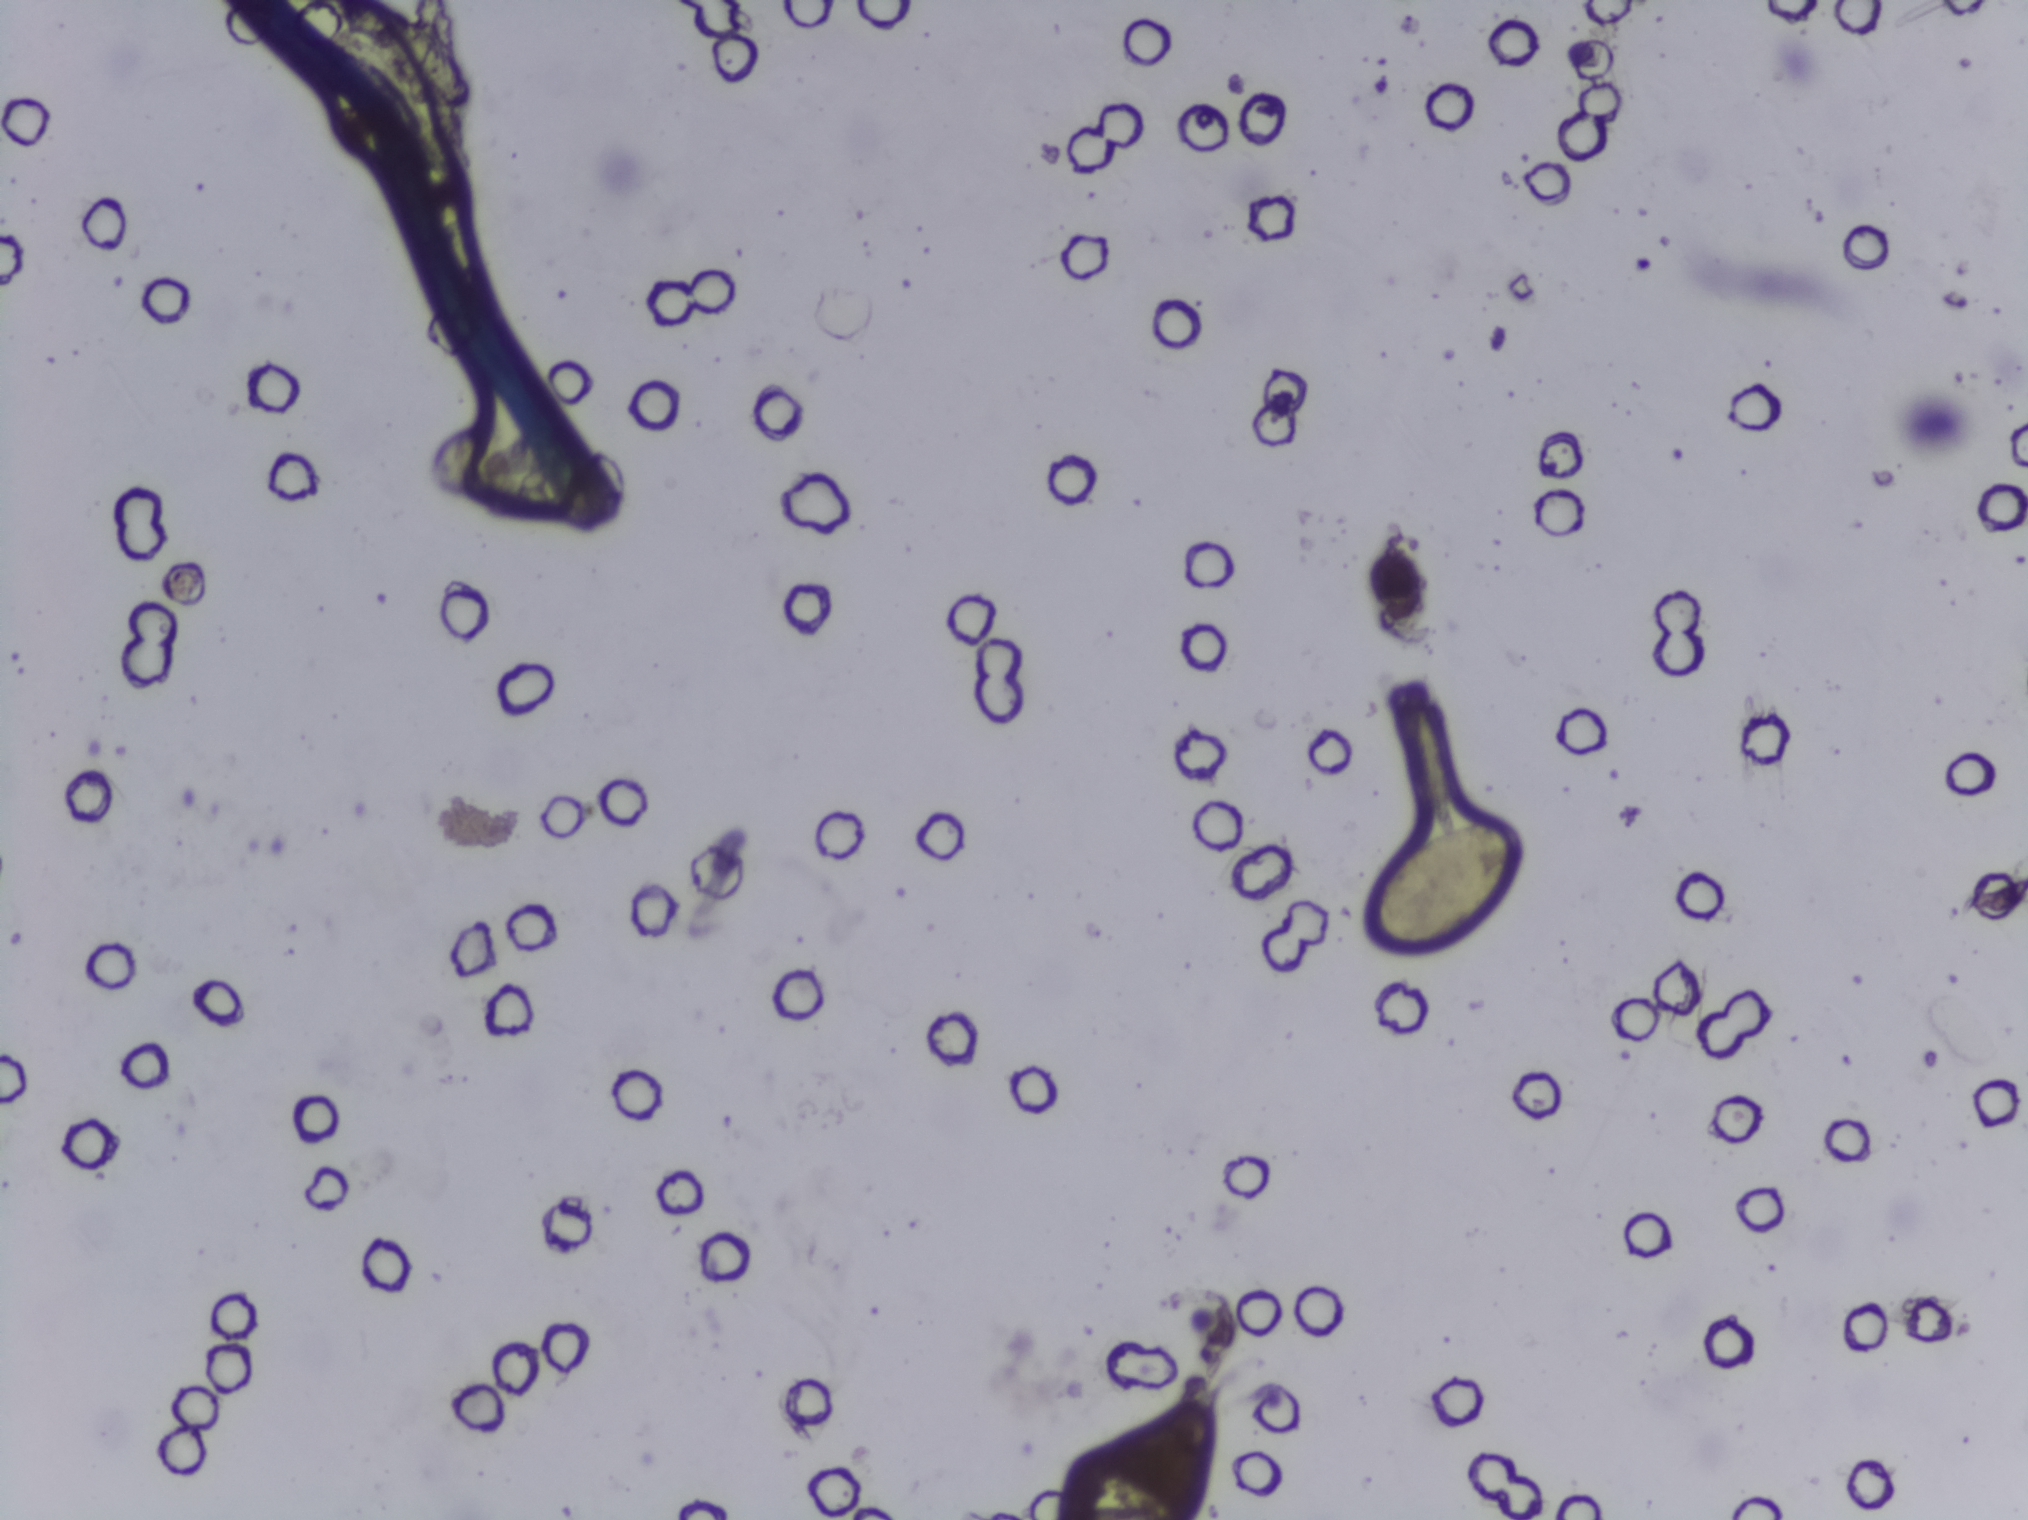
Urine filtration membrane under a 4× objective, photographed by an automated digital microscope.
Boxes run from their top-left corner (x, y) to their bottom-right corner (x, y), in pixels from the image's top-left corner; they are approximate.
Schistosoma eggs are outlined in the expert annotation at (1362, 814) to (1523, 953). A single outlined area may contain several eggs.